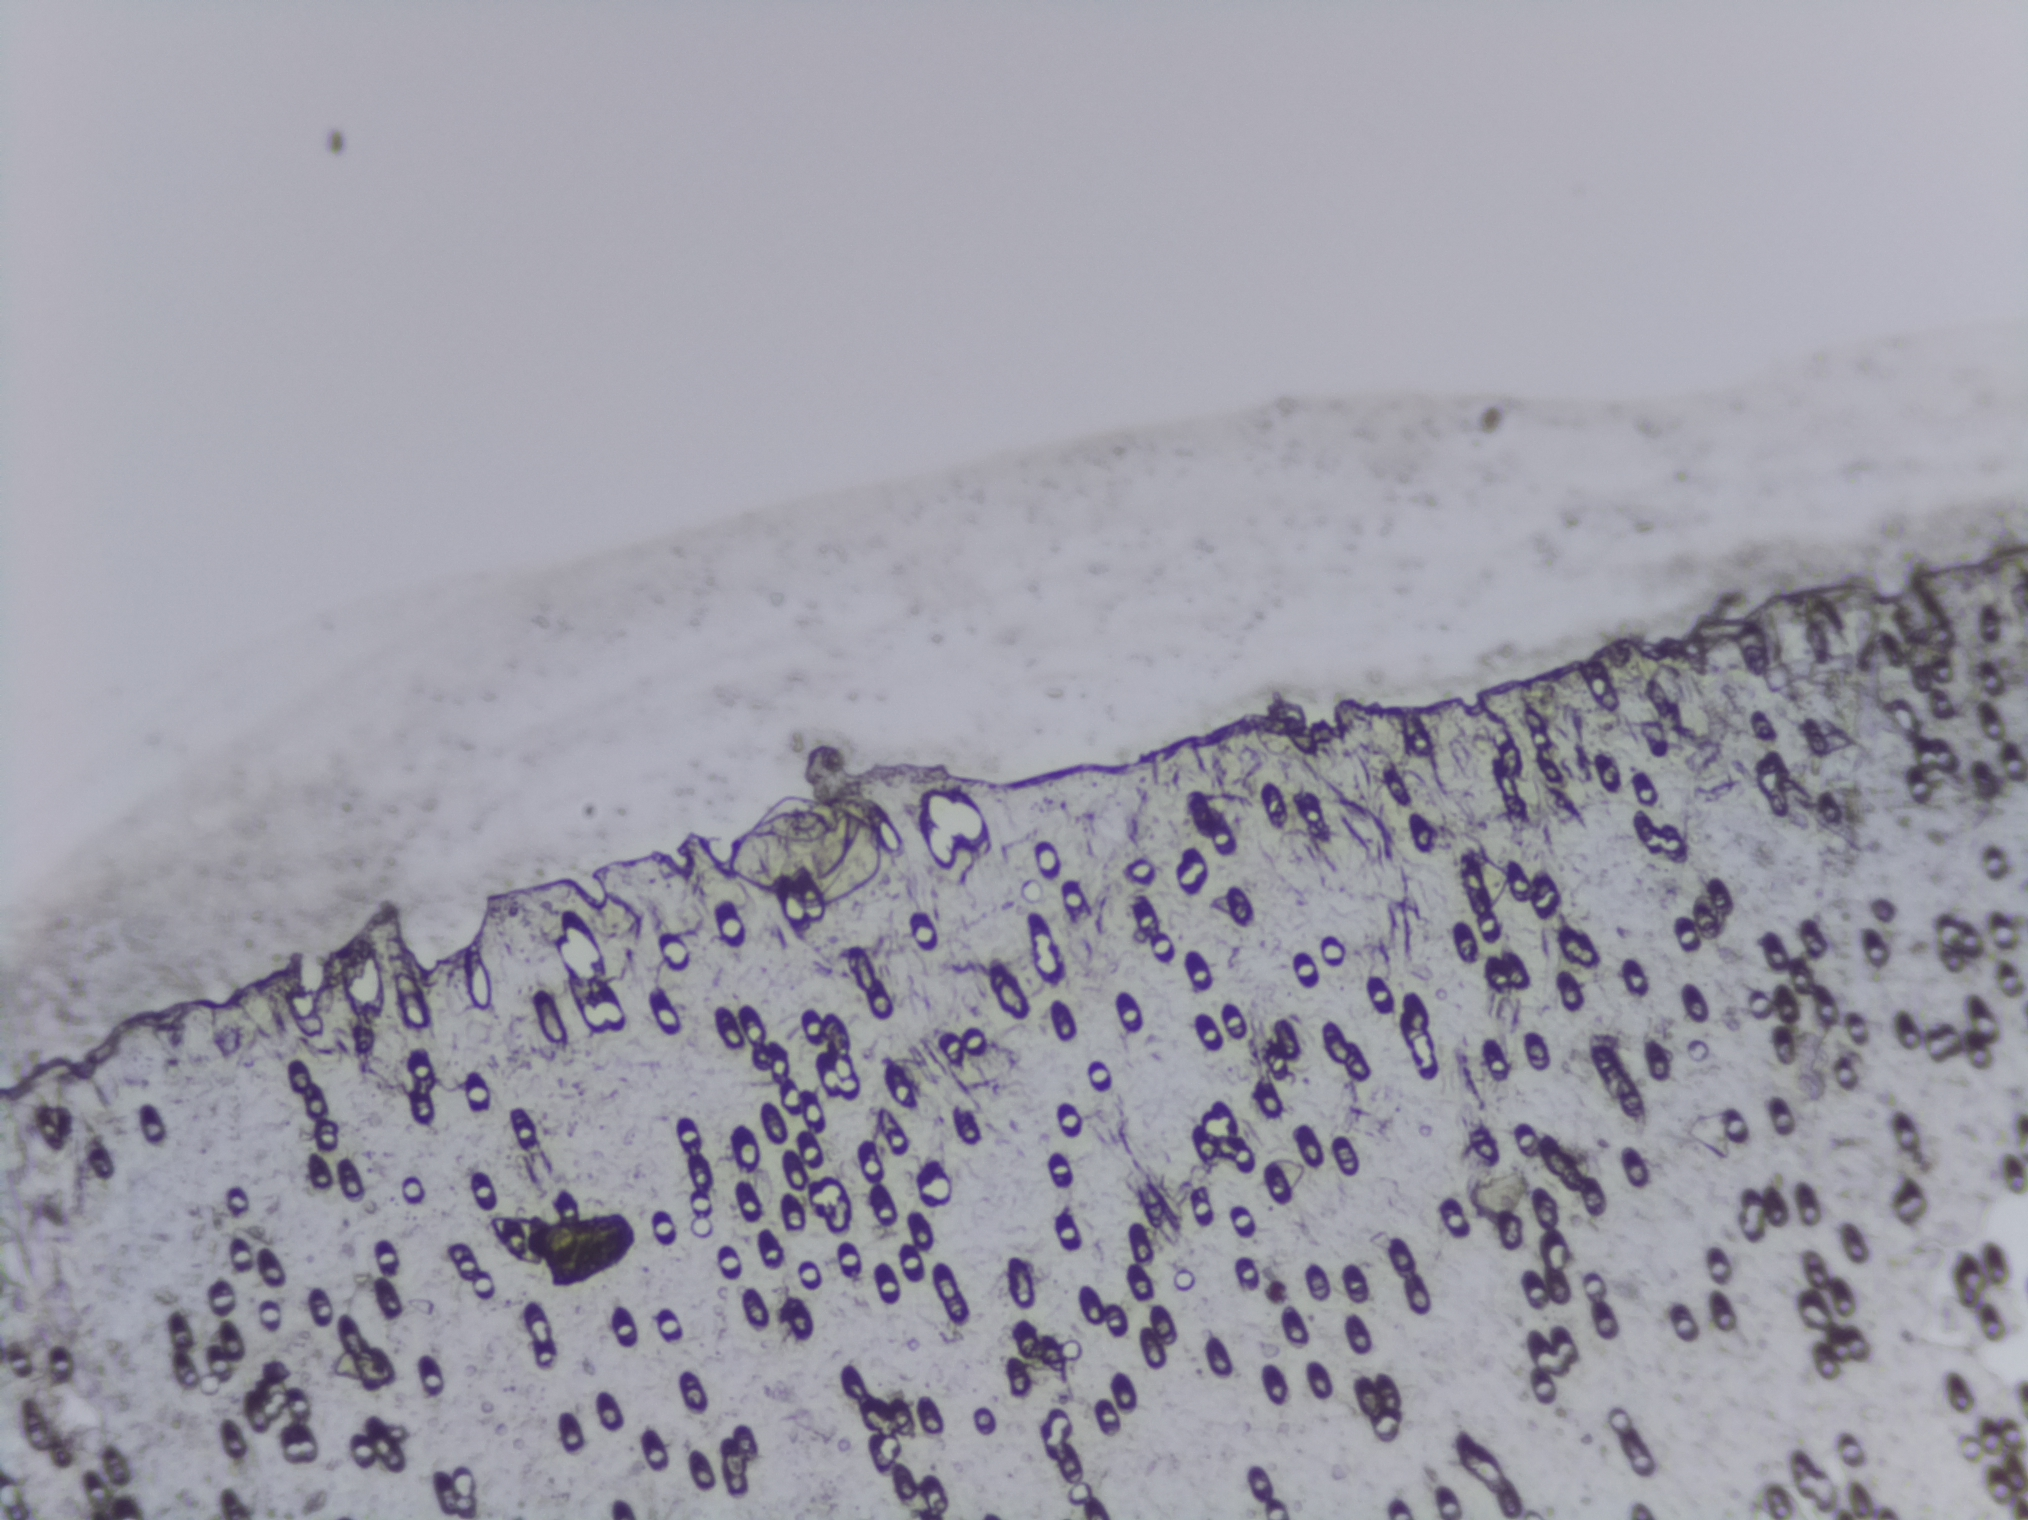
Urine filter membrane photographed through a 4× microscope objective.
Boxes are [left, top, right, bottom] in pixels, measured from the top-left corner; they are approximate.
Findings: one area outlined as Schistosoma eggs. Location: [720, 797, 891, 919]. About 0.5% of the image's pixels are marked (the marked pixels themselves, not the box around them). A single outlined area may contain several eggs.